One field of view of a urine filter membrane, 4× objective, 2028 × 1520 pixels.
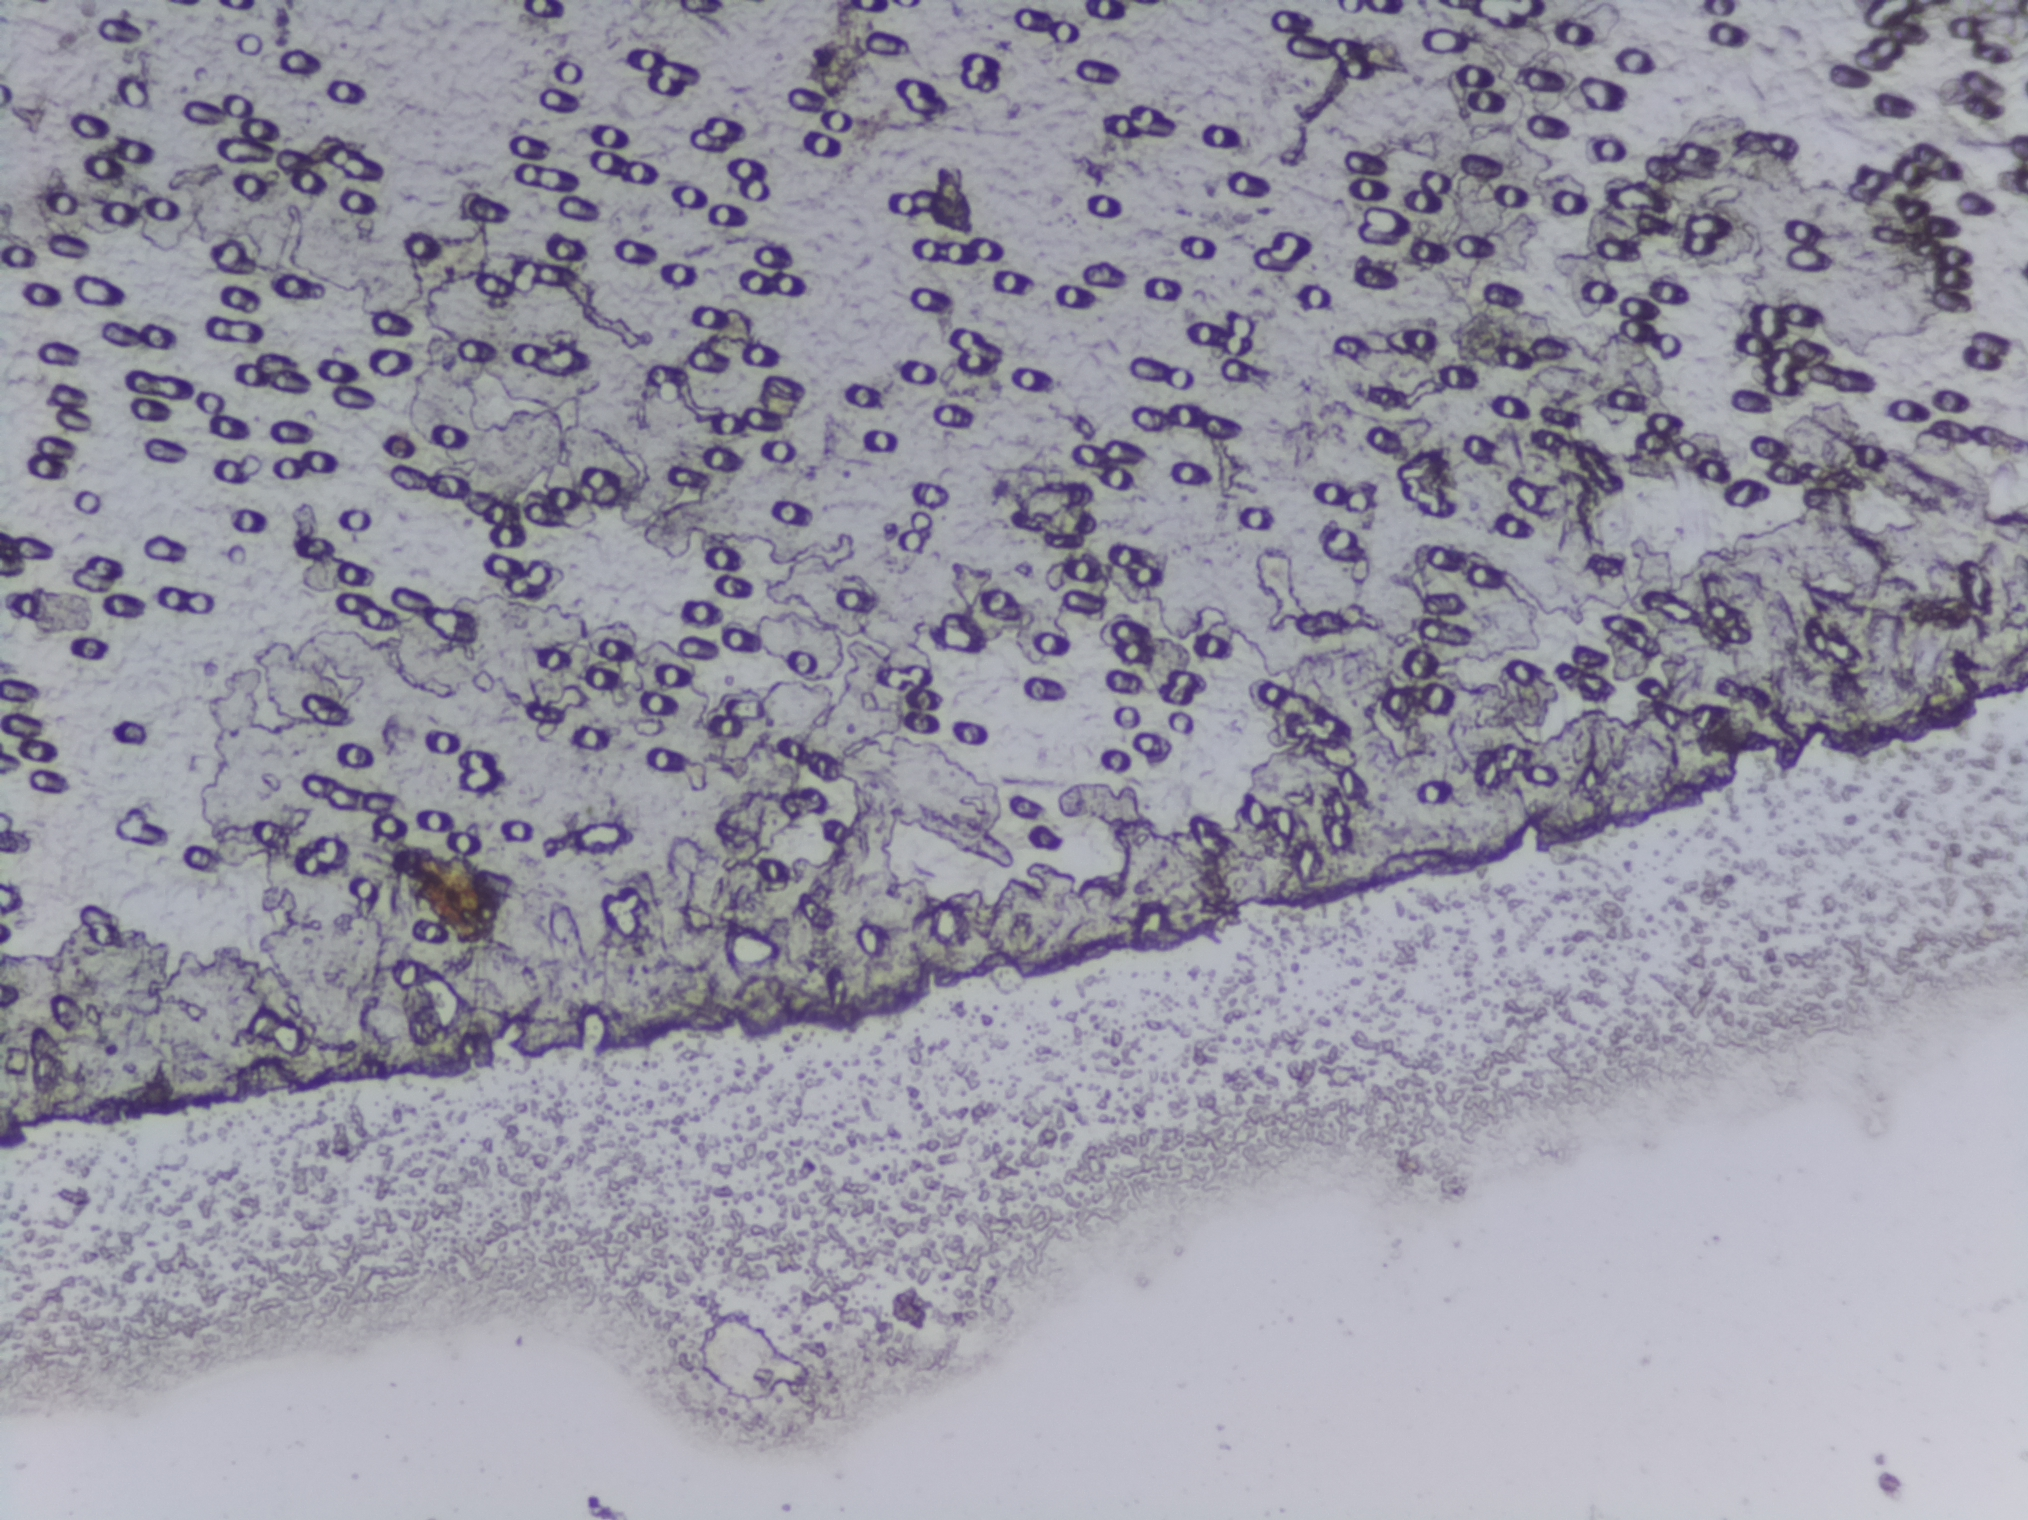
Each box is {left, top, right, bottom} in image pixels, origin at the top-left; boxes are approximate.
No area of this image was outlined as a Schistosoma egg.